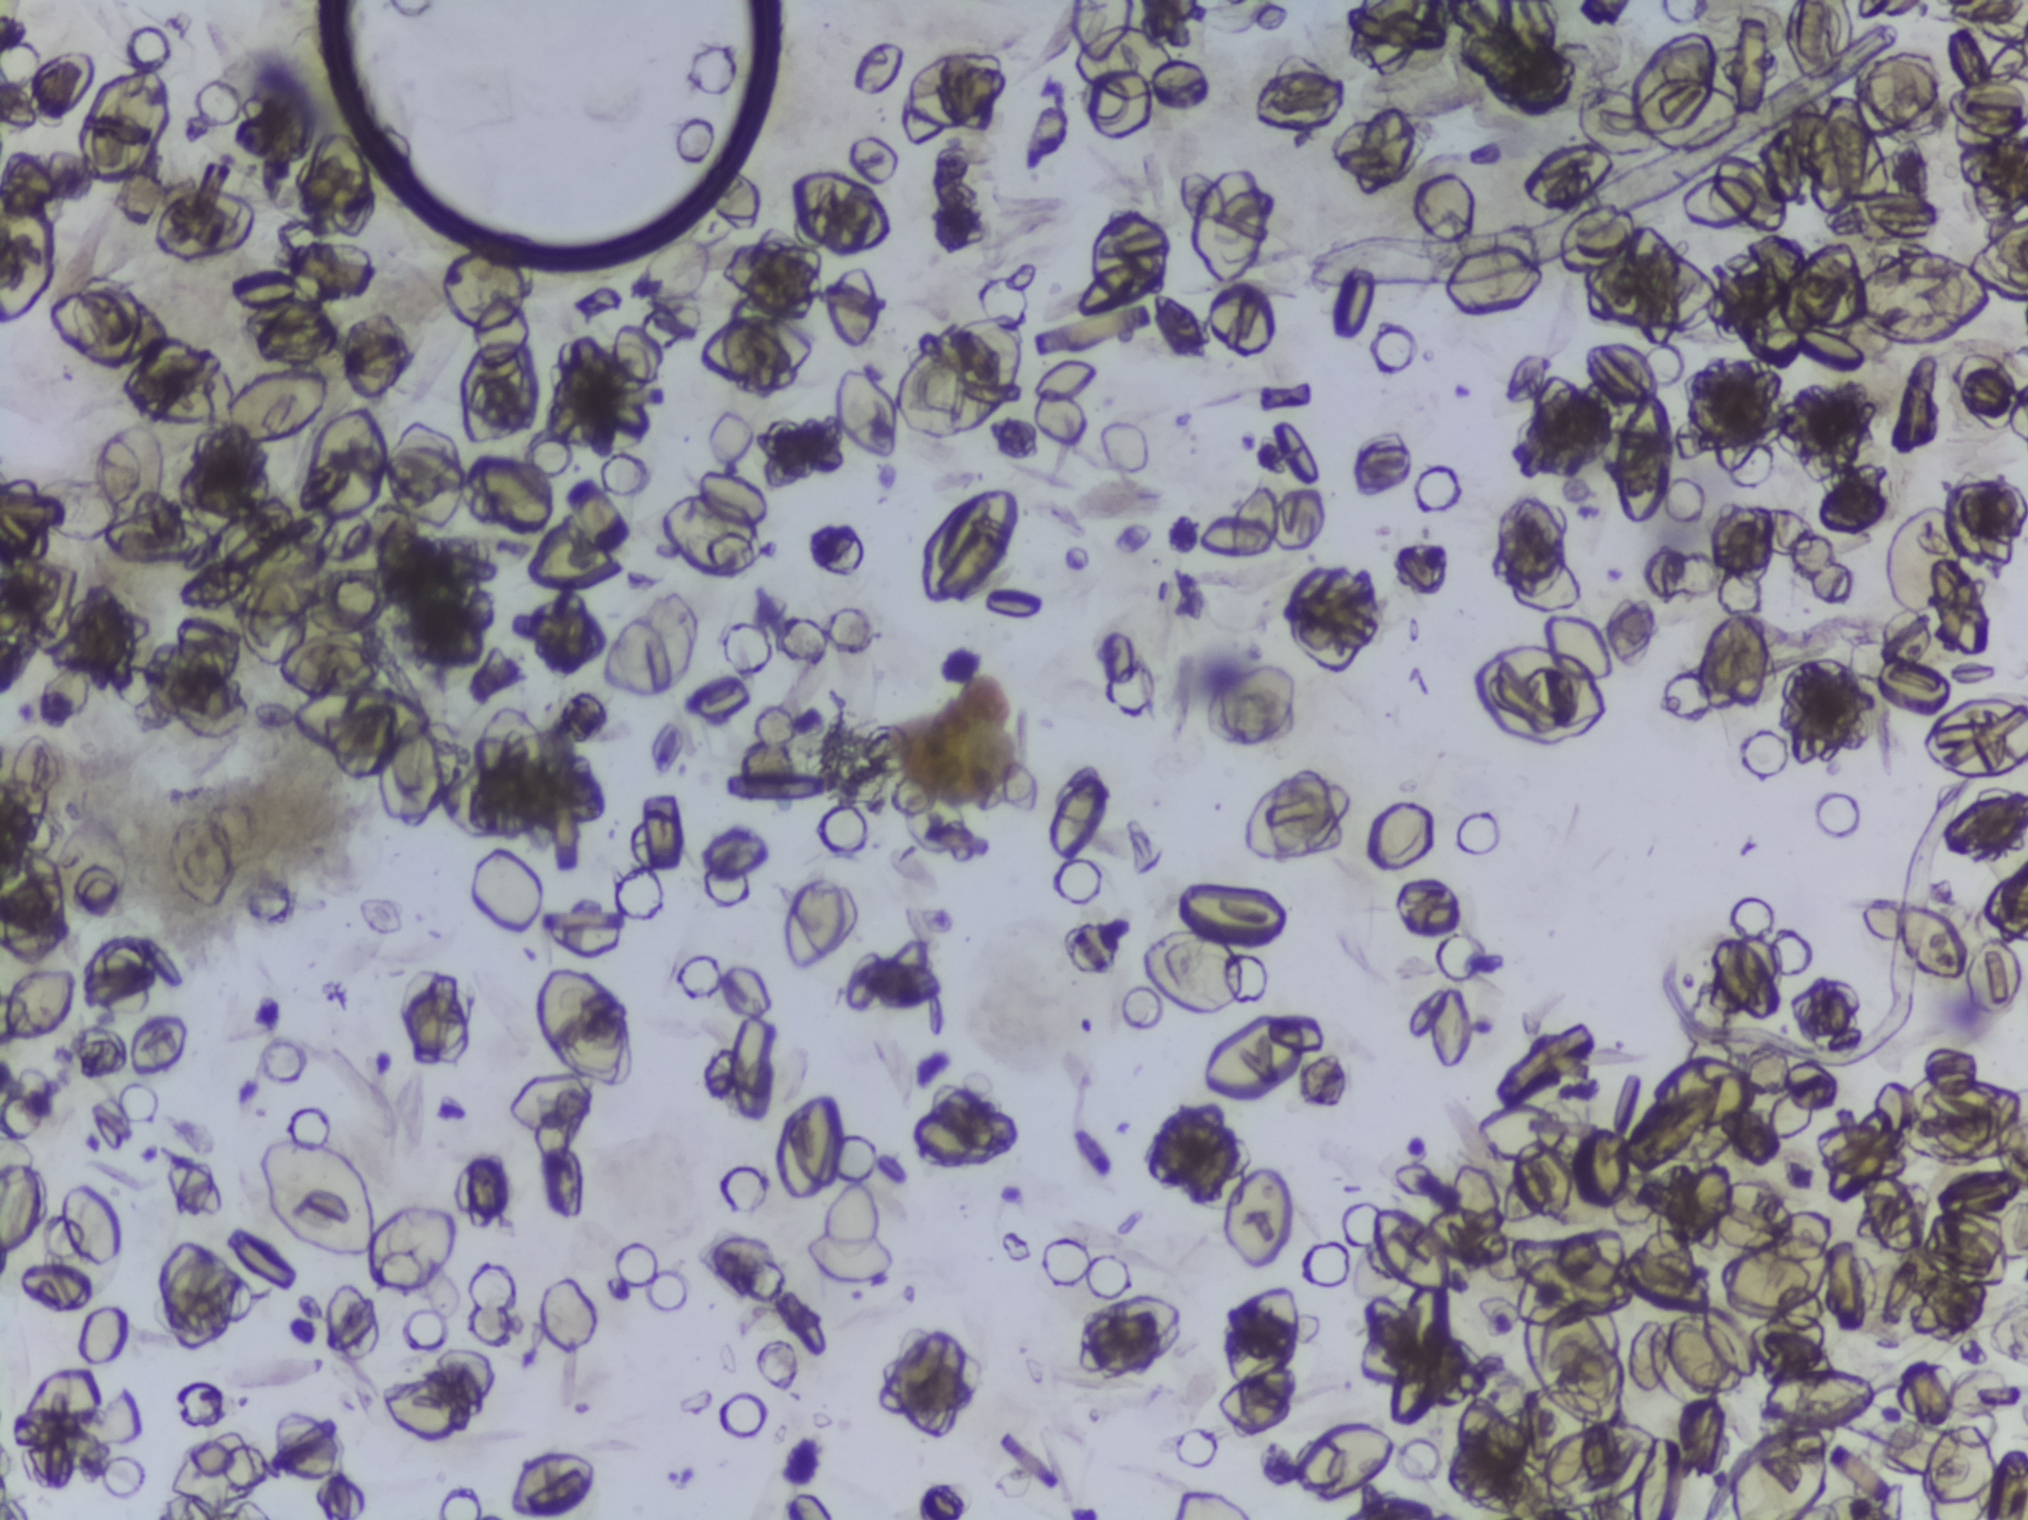
Microscope photograph (4× objective) of a membrane that a urine sample was filtered through. The field of view is about 1.5 mm × 1.1 mm.
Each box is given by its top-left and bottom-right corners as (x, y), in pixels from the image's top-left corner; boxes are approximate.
The expert annotation outlines no Schistosoma egg in this image.